Photograph from an automated digital microscope: urine filter membrane, 4× objective.
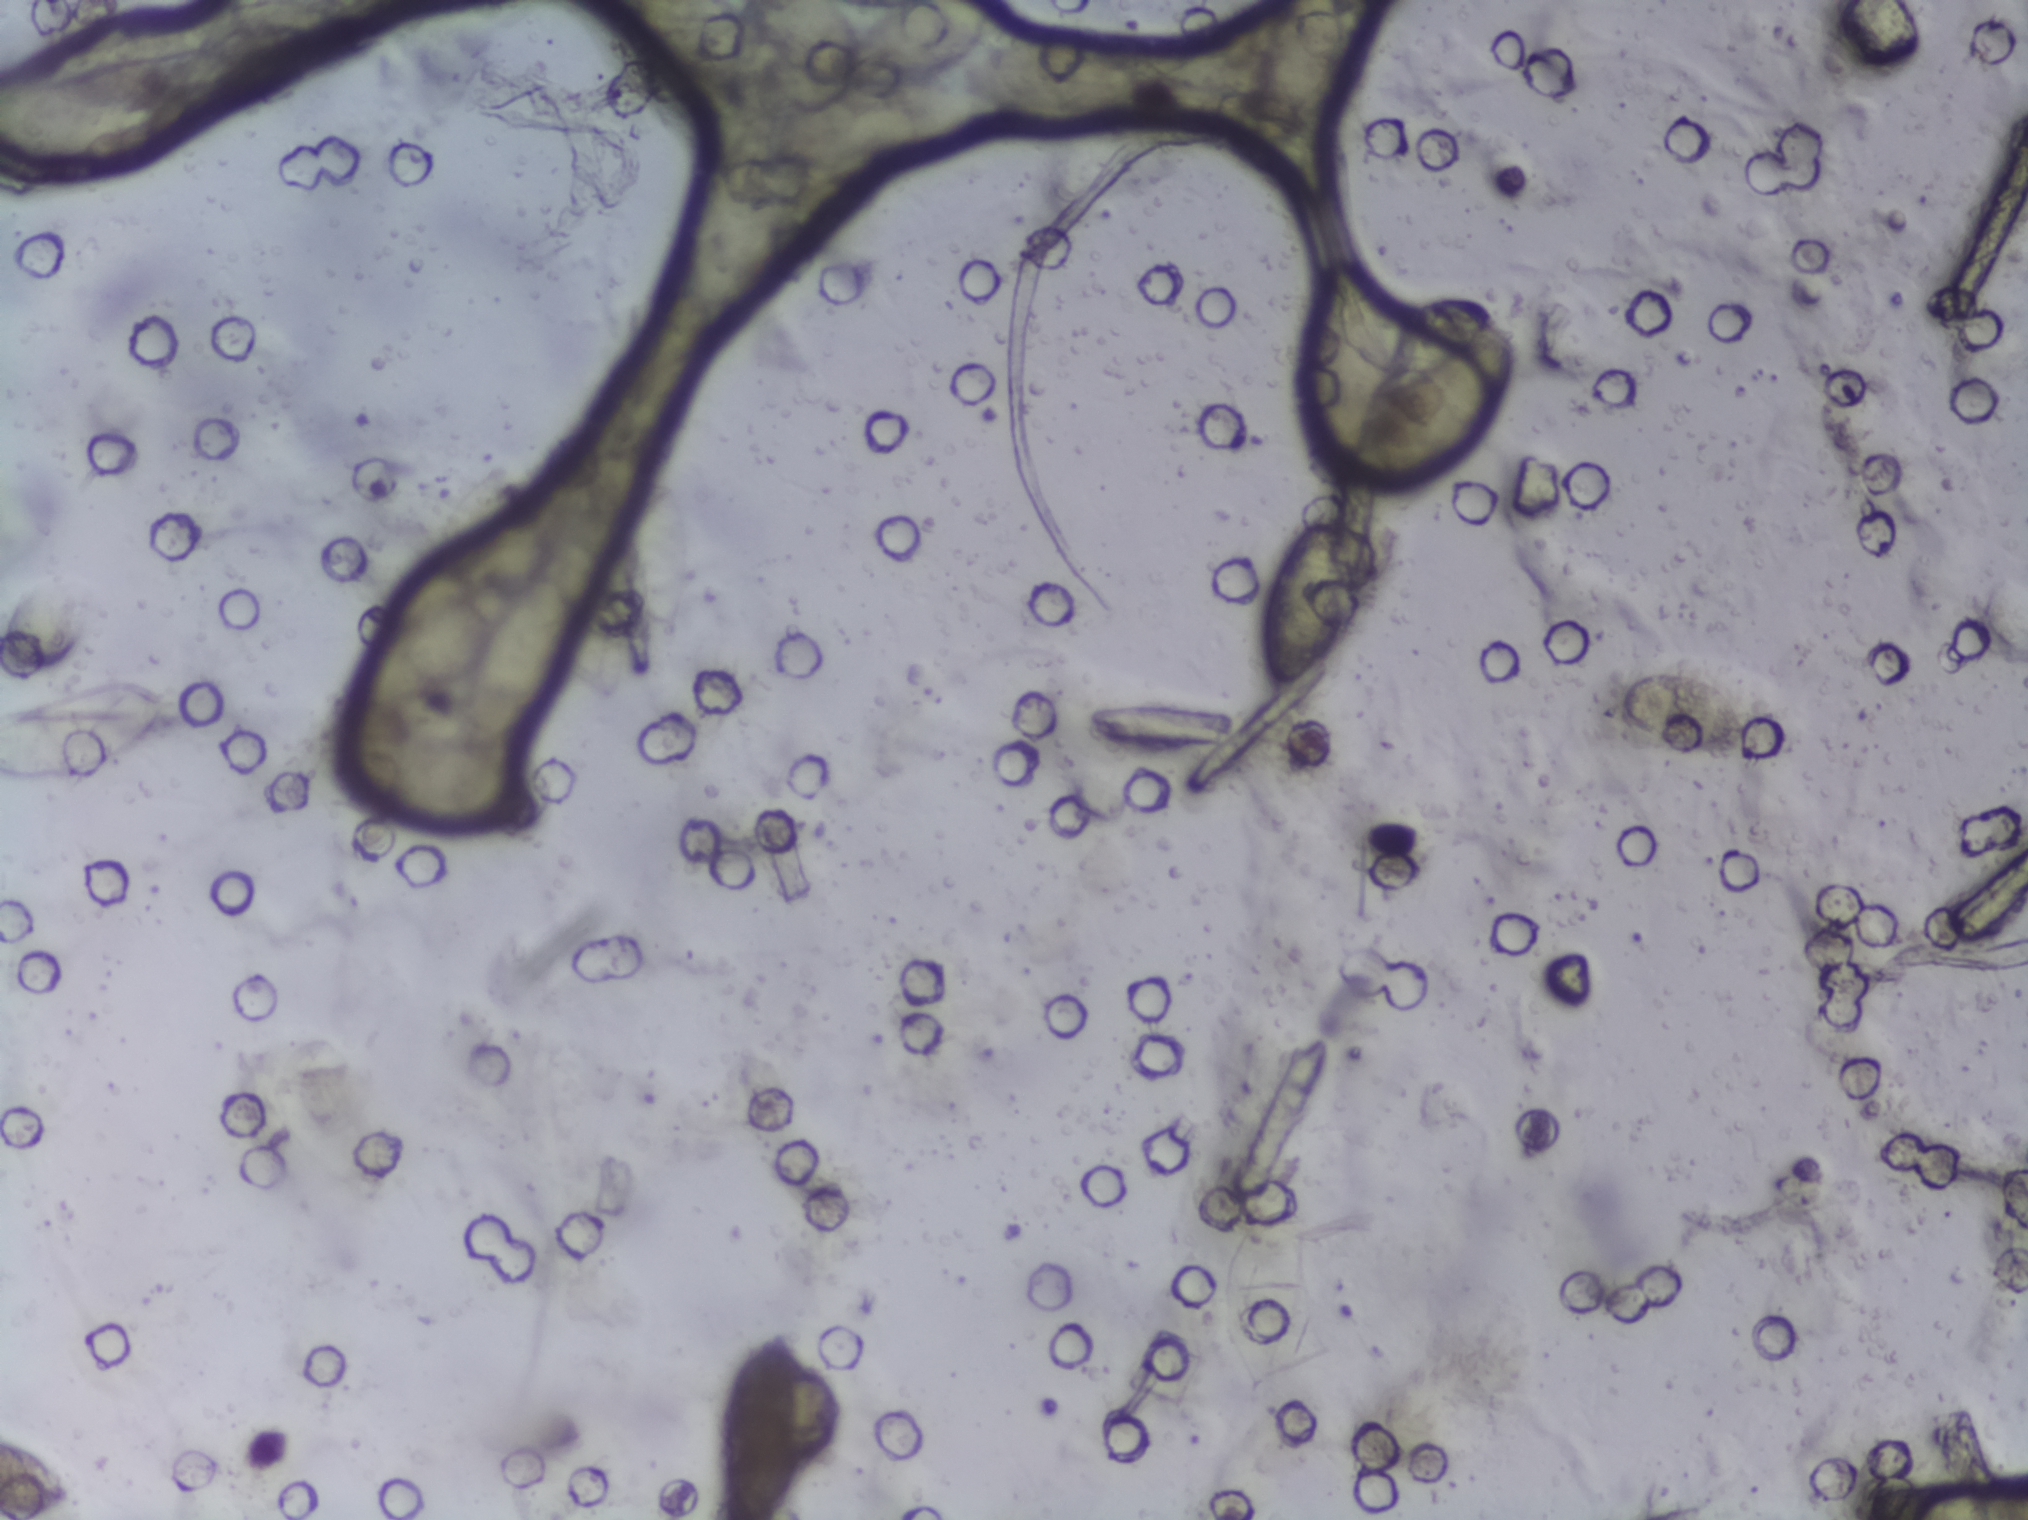
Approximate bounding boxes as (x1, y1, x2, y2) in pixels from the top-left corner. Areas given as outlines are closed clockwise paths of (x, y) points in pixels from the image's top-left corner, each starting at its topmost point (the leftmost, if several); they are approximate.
Outlined Schistosoma egg areas, left to right:
1. box (0, 76, 184, 186) (reaching the left edge of the frame)
2. box (0, 672, 173, 789) (reaching the left edge of the frame)
3. outline (534, 568), (563, 575), (578, 615), (575, 640), (550, 704), (489, 750), (529, 779), (543, 806), (542, 821), (520, 833), (412, 831), (349, 778), (340, 754), (402, 737), (465, 743), (462, 710), (489, 625)
4. box (609, 0, 992, 95) (reaching the top edge of the frame)
5. box (715, 1329, 809, 1519) (reaching the bottom edge of the frame)
6. box (960, 34, 1202, 128)
7. box (1255, 0, 1342, 140) (reaching the top edge of the frame)
8. box (1264, 507, 1360, 697)
9. box (1298, 263, 1518, 498)
An outlined area can hold more than one egg.